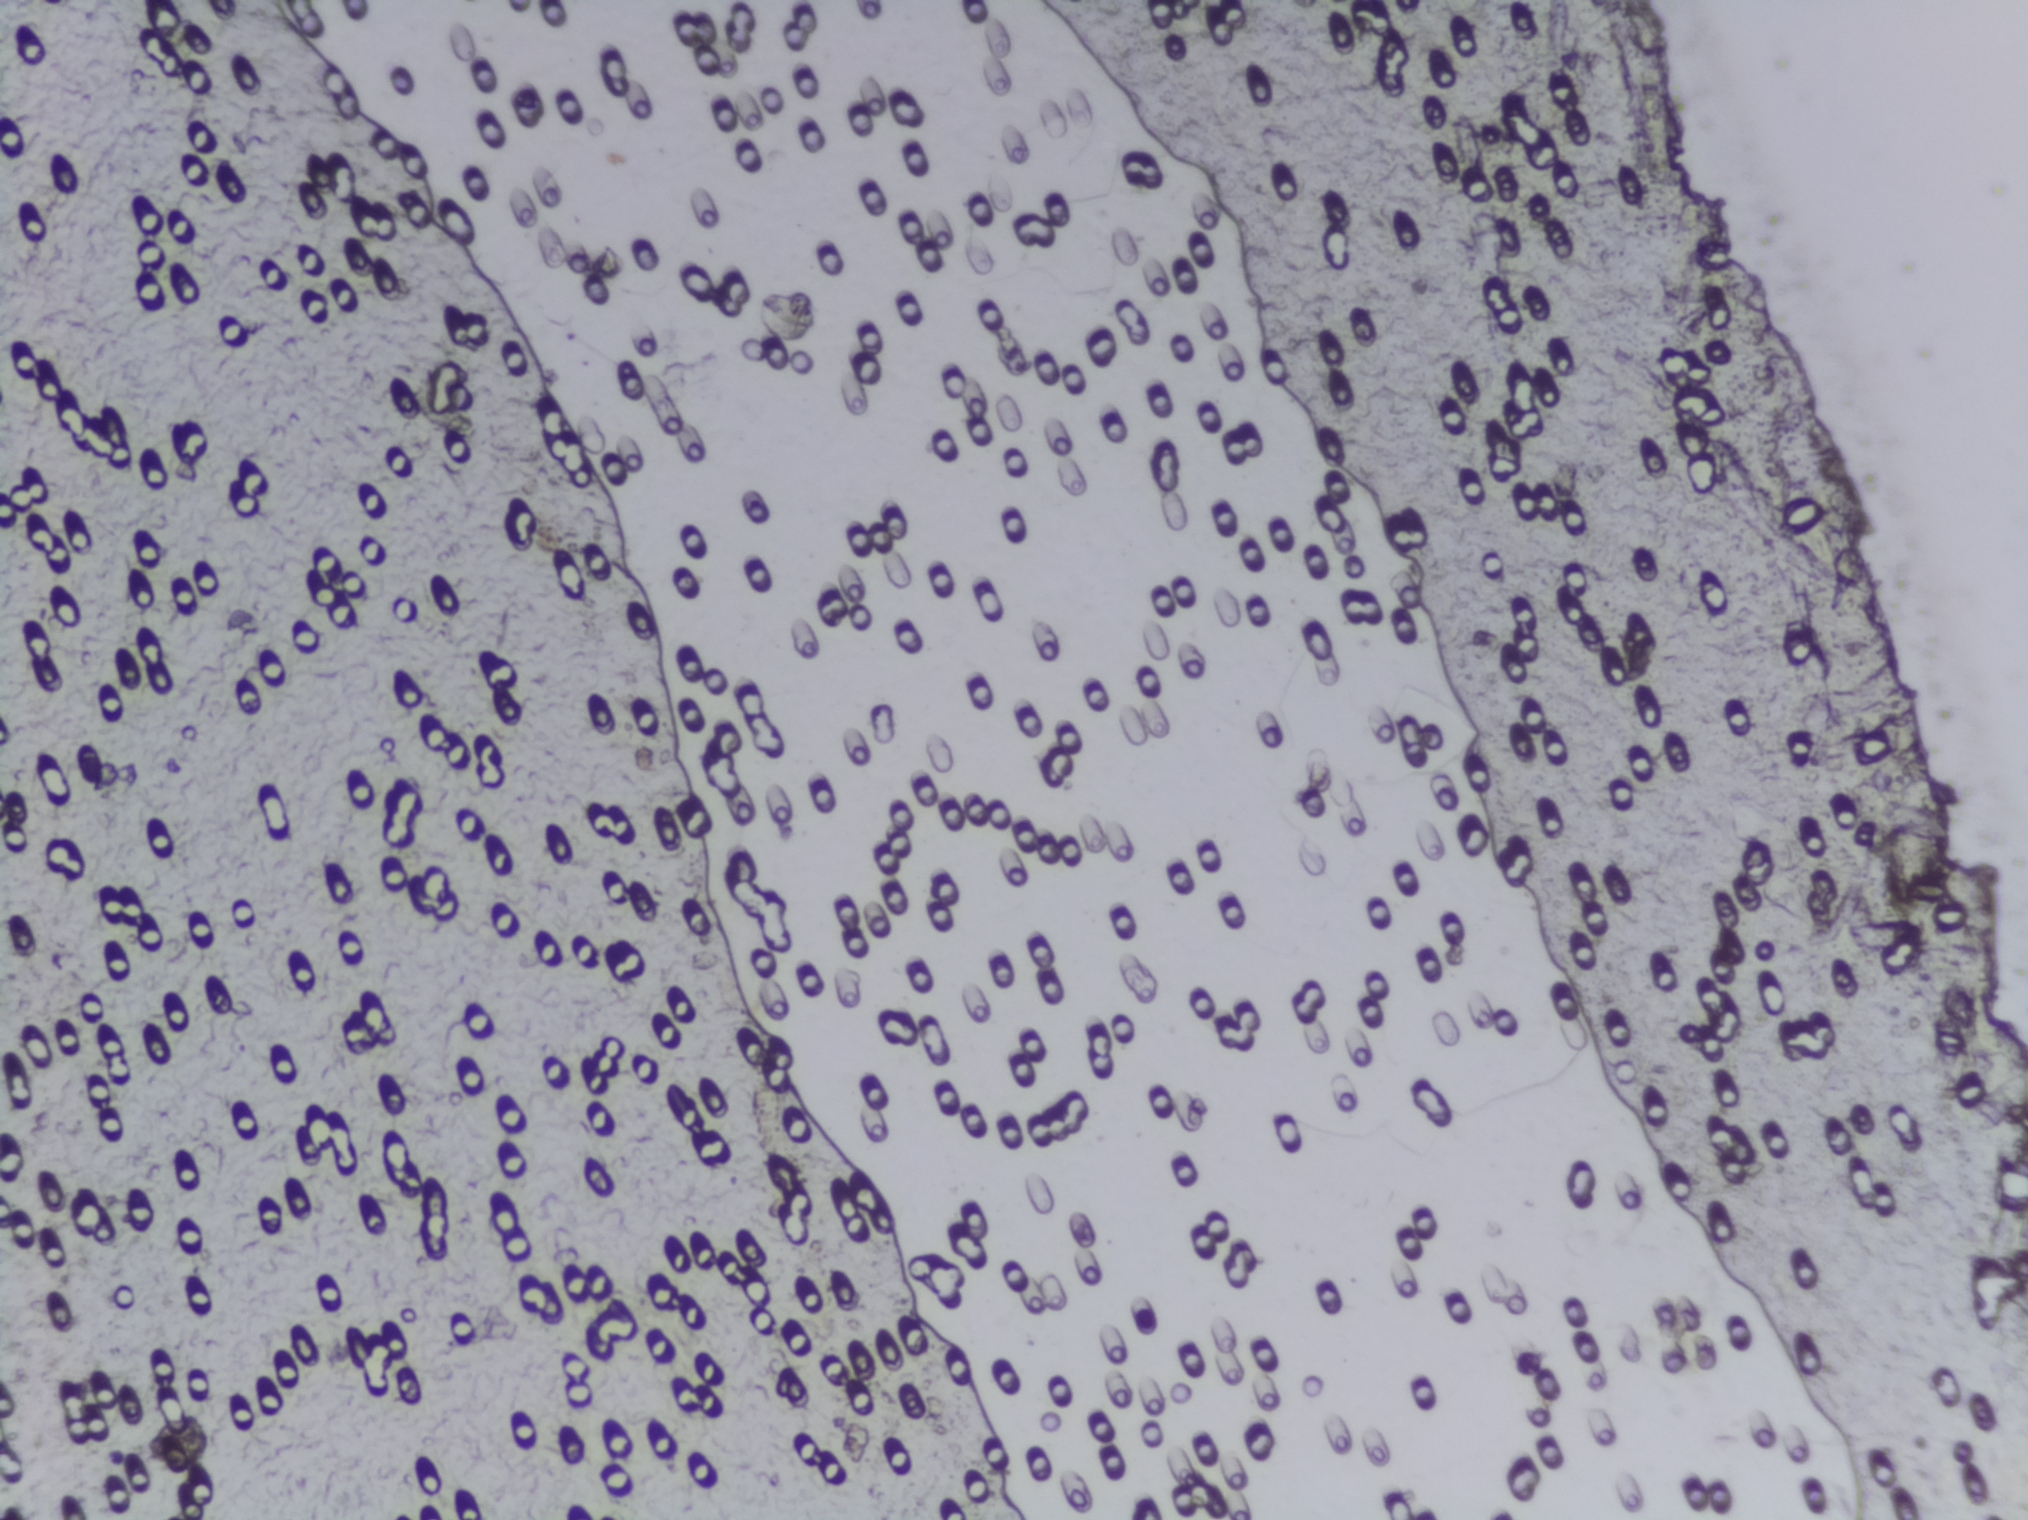
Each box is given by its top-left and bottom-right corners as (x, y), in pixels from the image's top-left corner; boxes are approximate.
No Schistosoma egg is outlined in this image's expert annotation.
Photograph from an automated digital microscope: urine filter membrane, 4× objective.